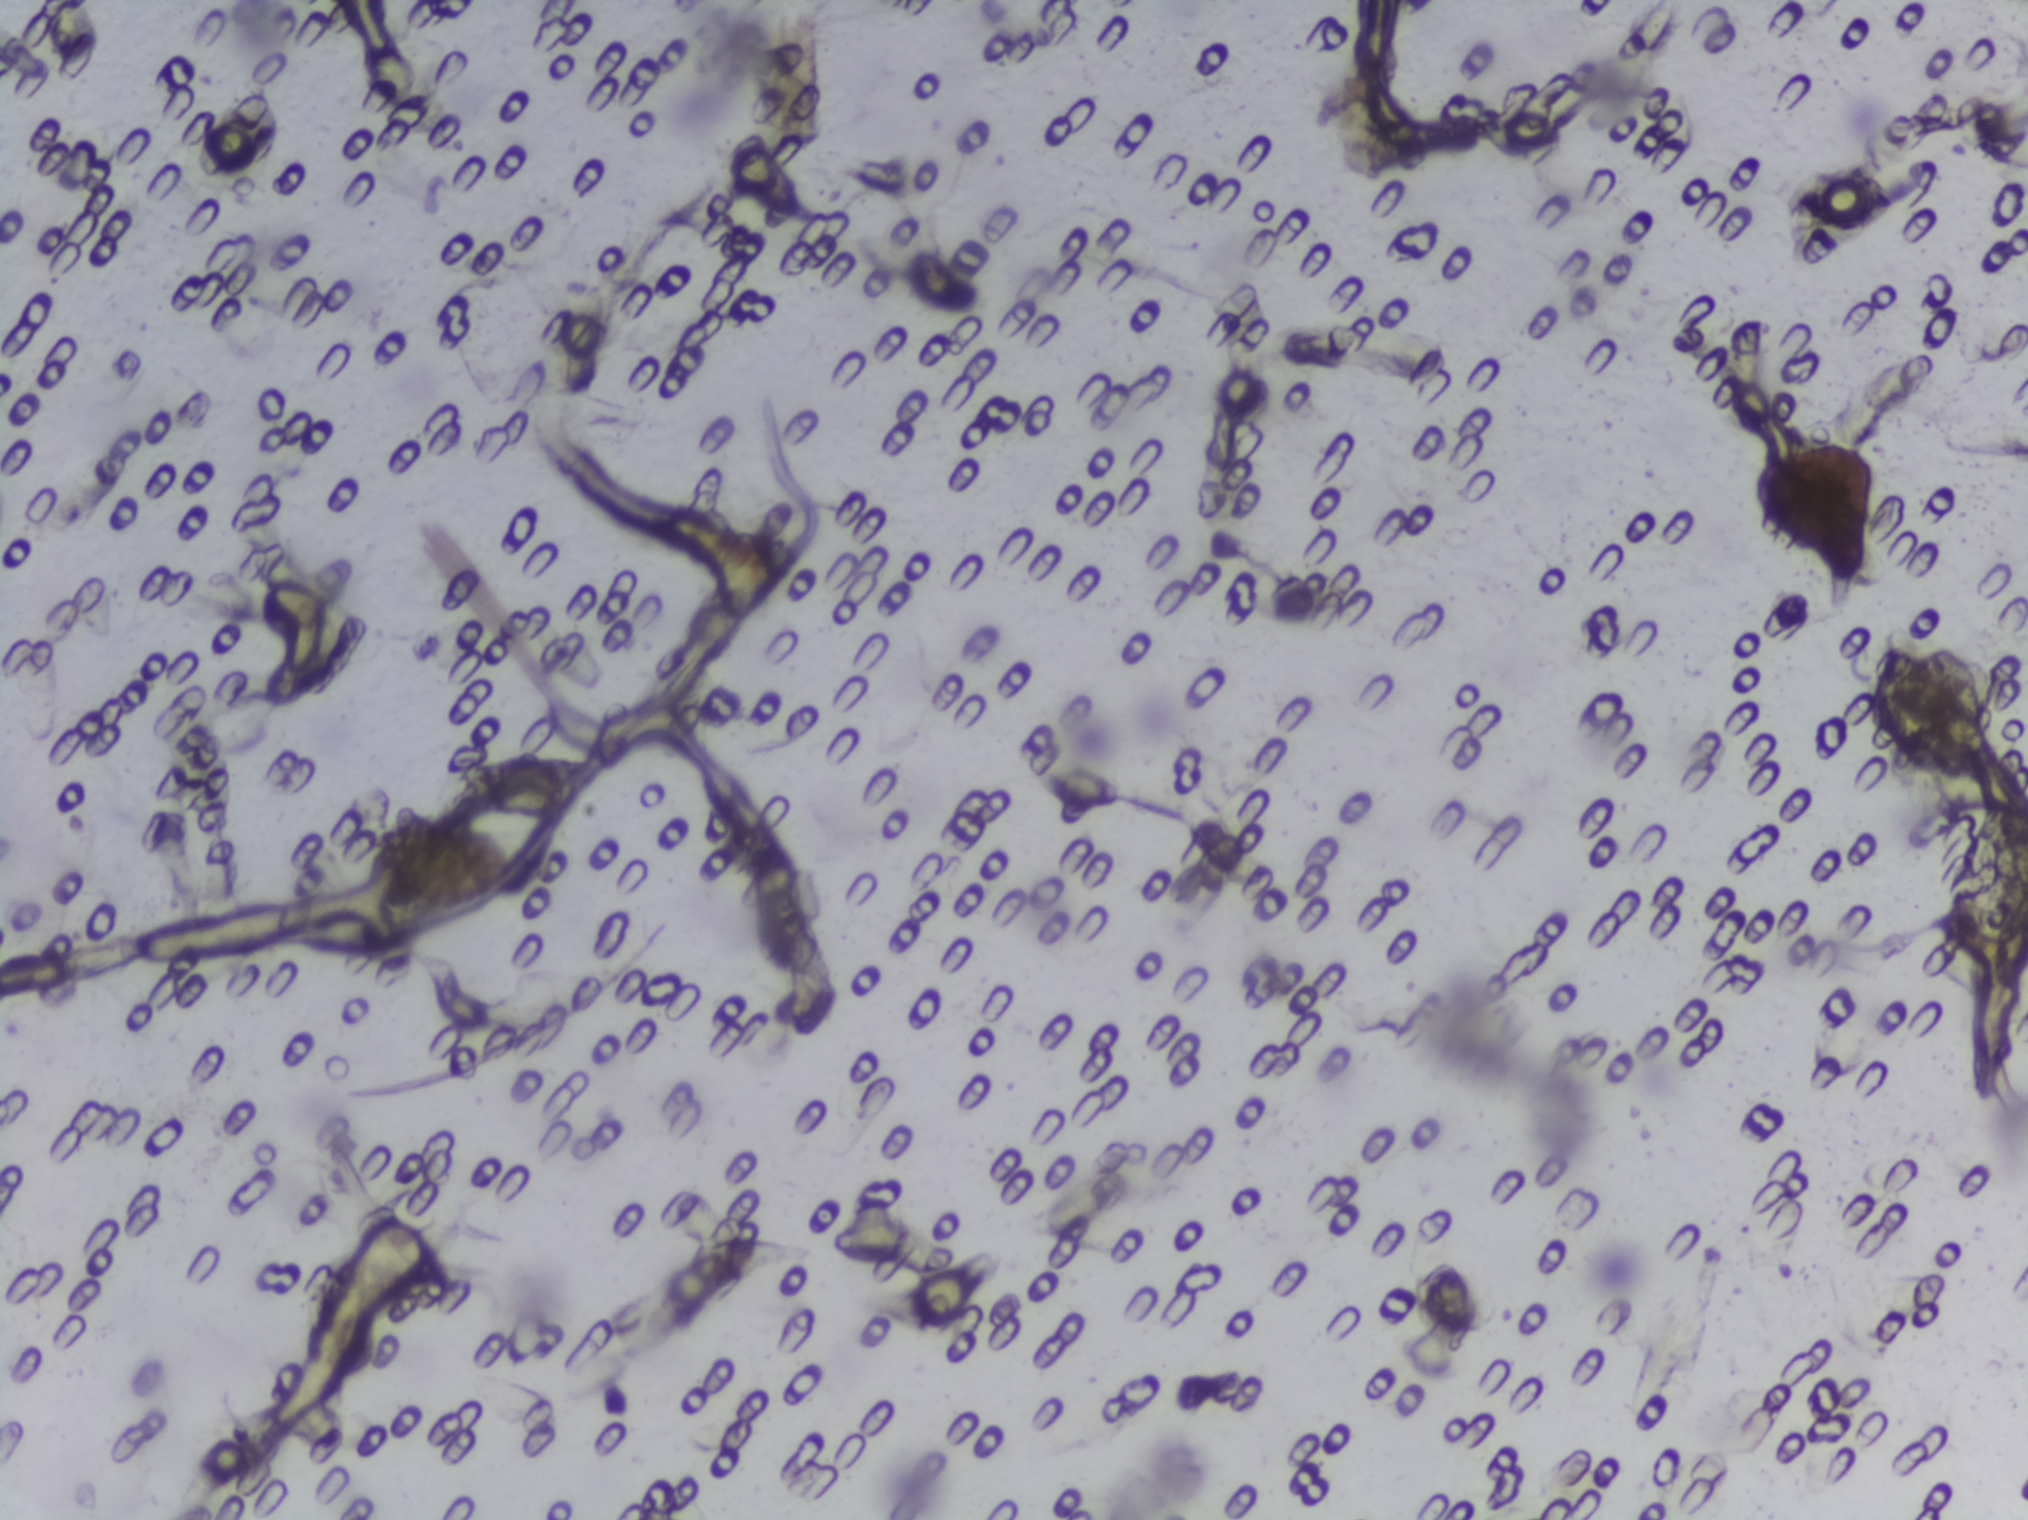
Urine filter membrane photographed through a 4× microscope objective.
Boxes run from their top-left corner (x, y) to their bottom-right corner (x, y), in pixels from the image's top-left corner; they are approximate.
Outlined Schistosoma egg areas:
1. (1037, 766) to (1119, 815)
An outlined area can hold more than one egg.